Photograph from an automated digital microscope: urine filter membrane, 4× objective.
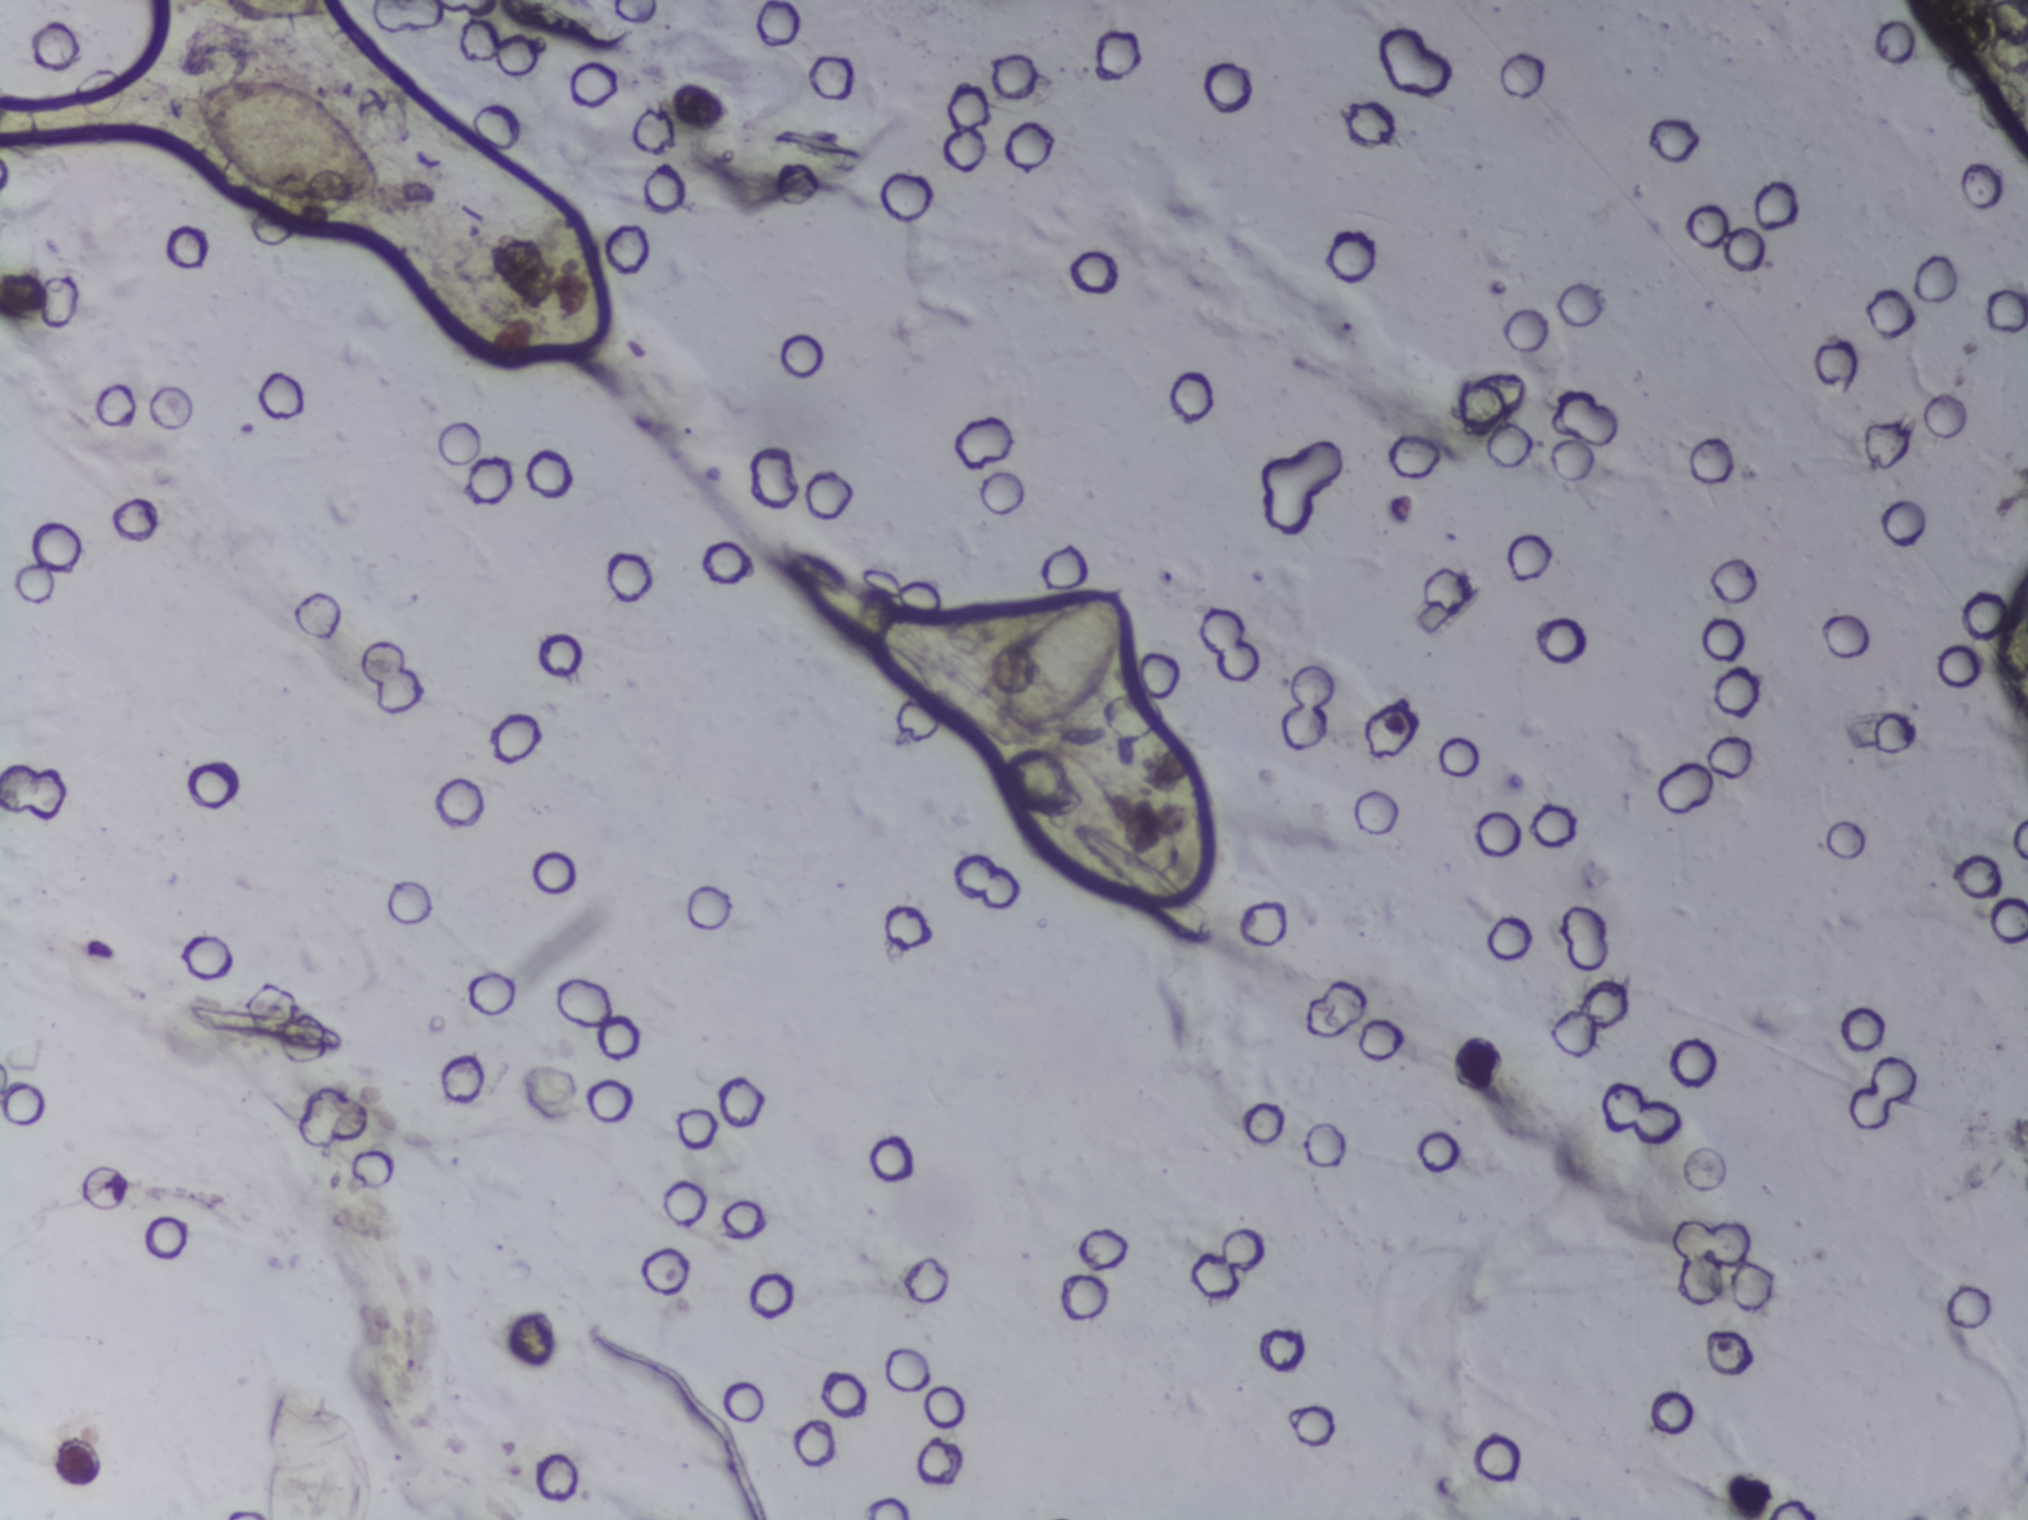
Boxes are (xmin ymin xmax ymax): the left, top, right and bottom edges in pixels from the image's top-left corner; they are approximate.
Schistosoma eggs are outlined in two areas of this image, listed from left to right: (xmin=177 ymin=80 xmax=393 ymax=205) and (xmin=993 ymin=583 xmax=1126 ymax=737). A single outlined area may contain several eggs.